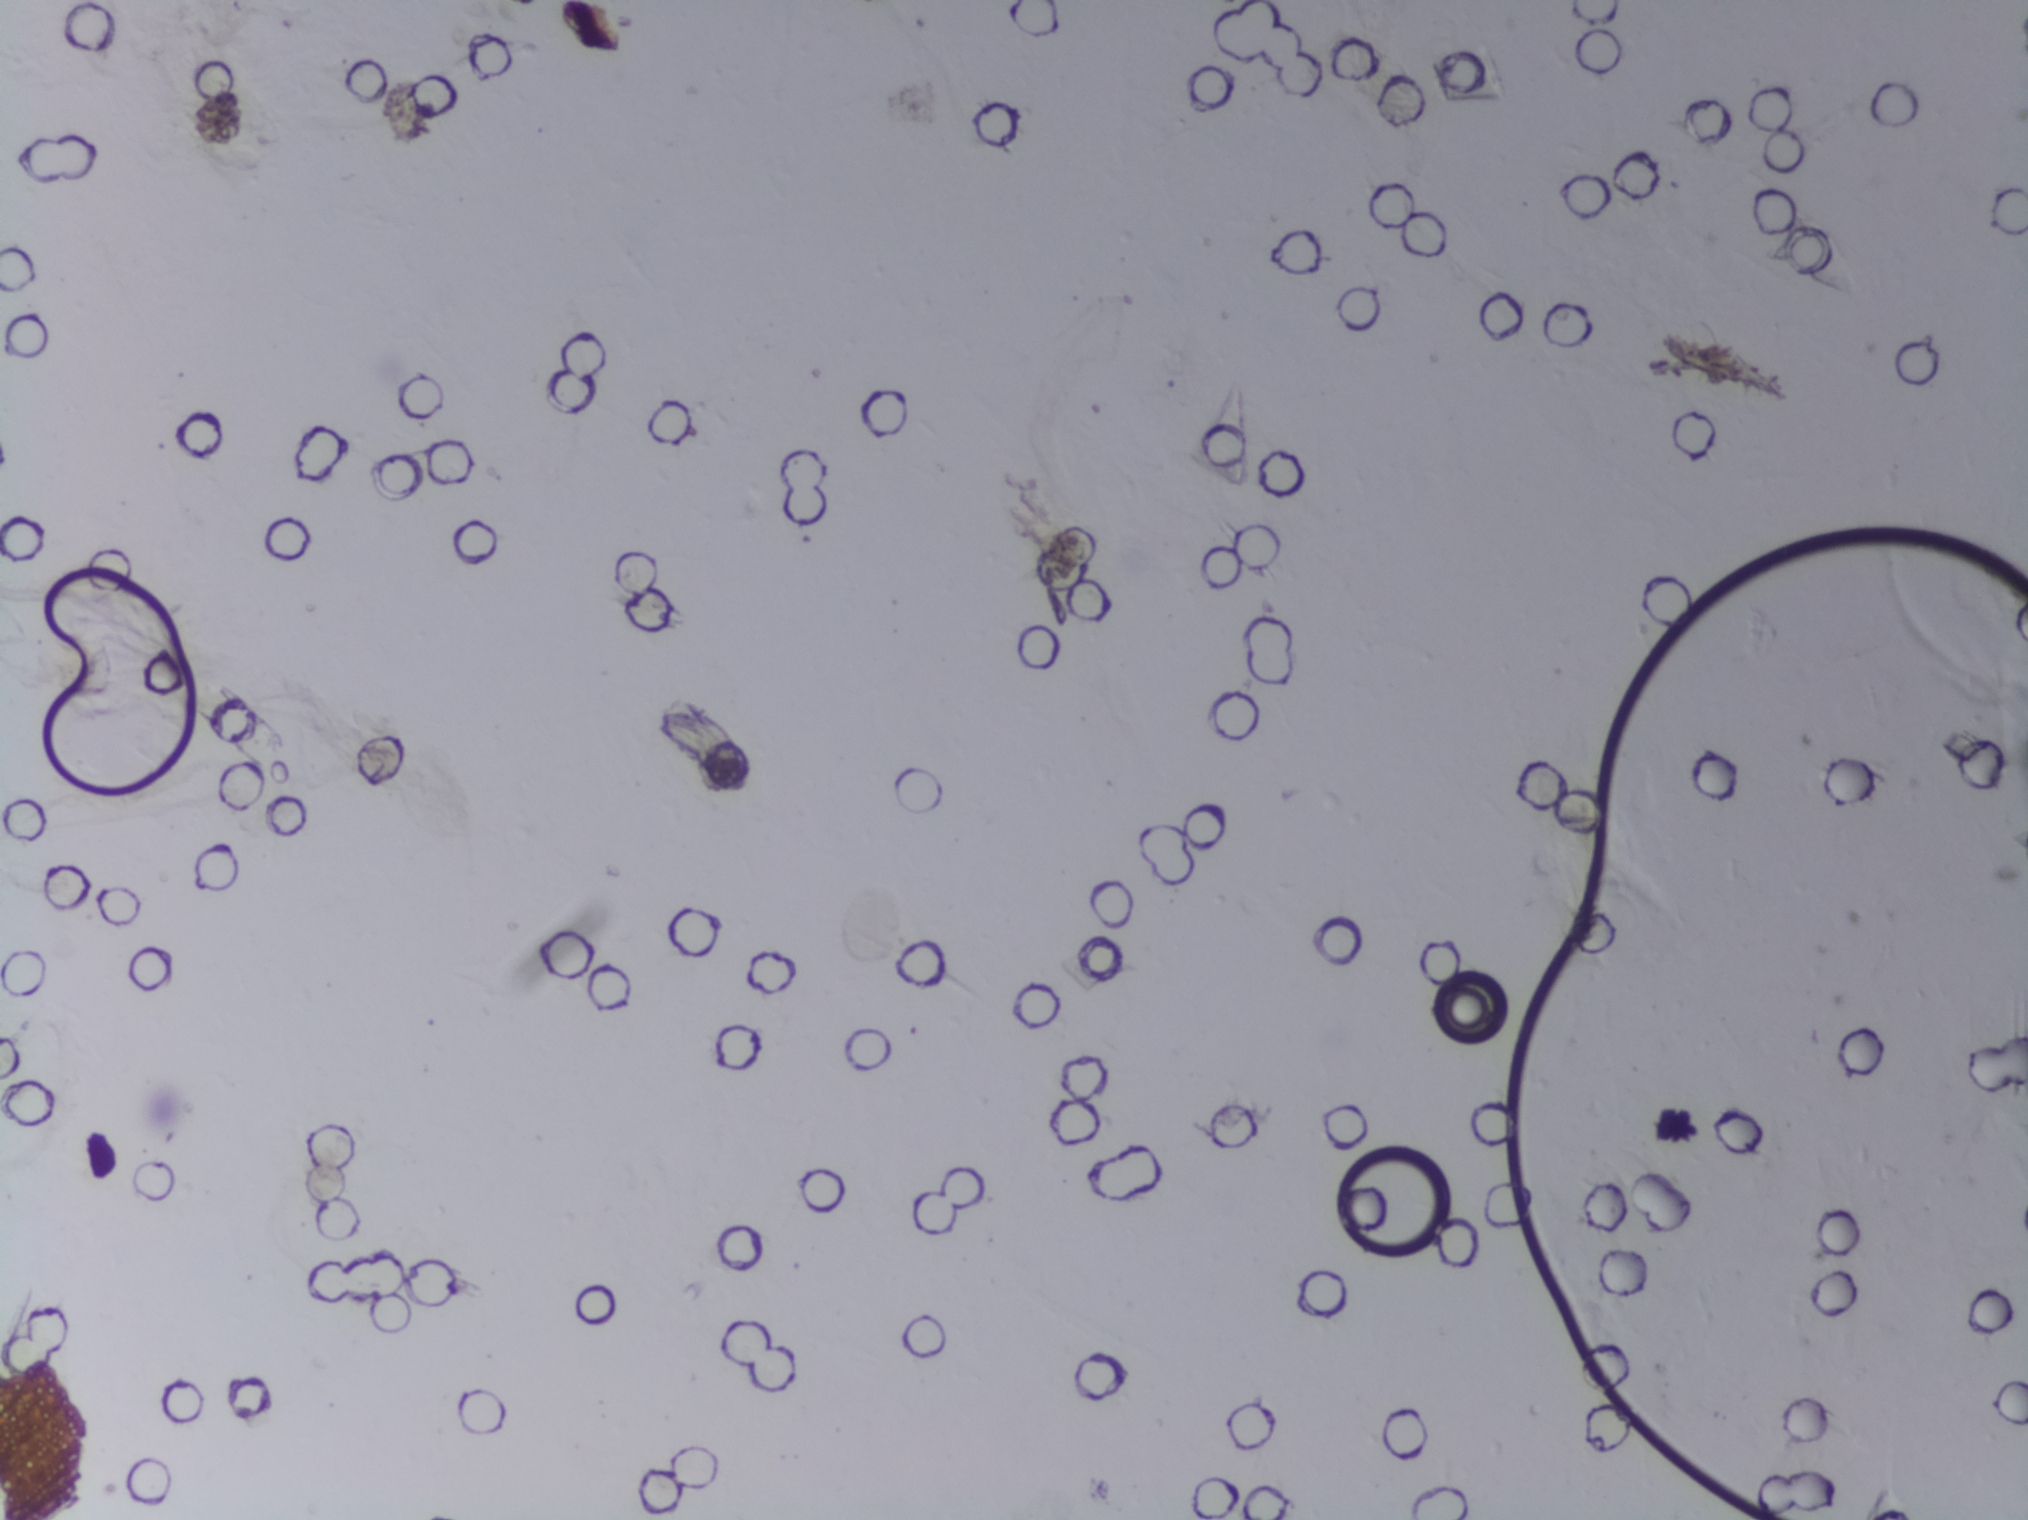
Photomicrograph of a urine filtration membrane, 4× objective.
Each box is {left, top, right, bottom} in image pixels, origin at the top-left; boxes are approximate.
No Schistosoma egg is outlined in this image's expert annotation.